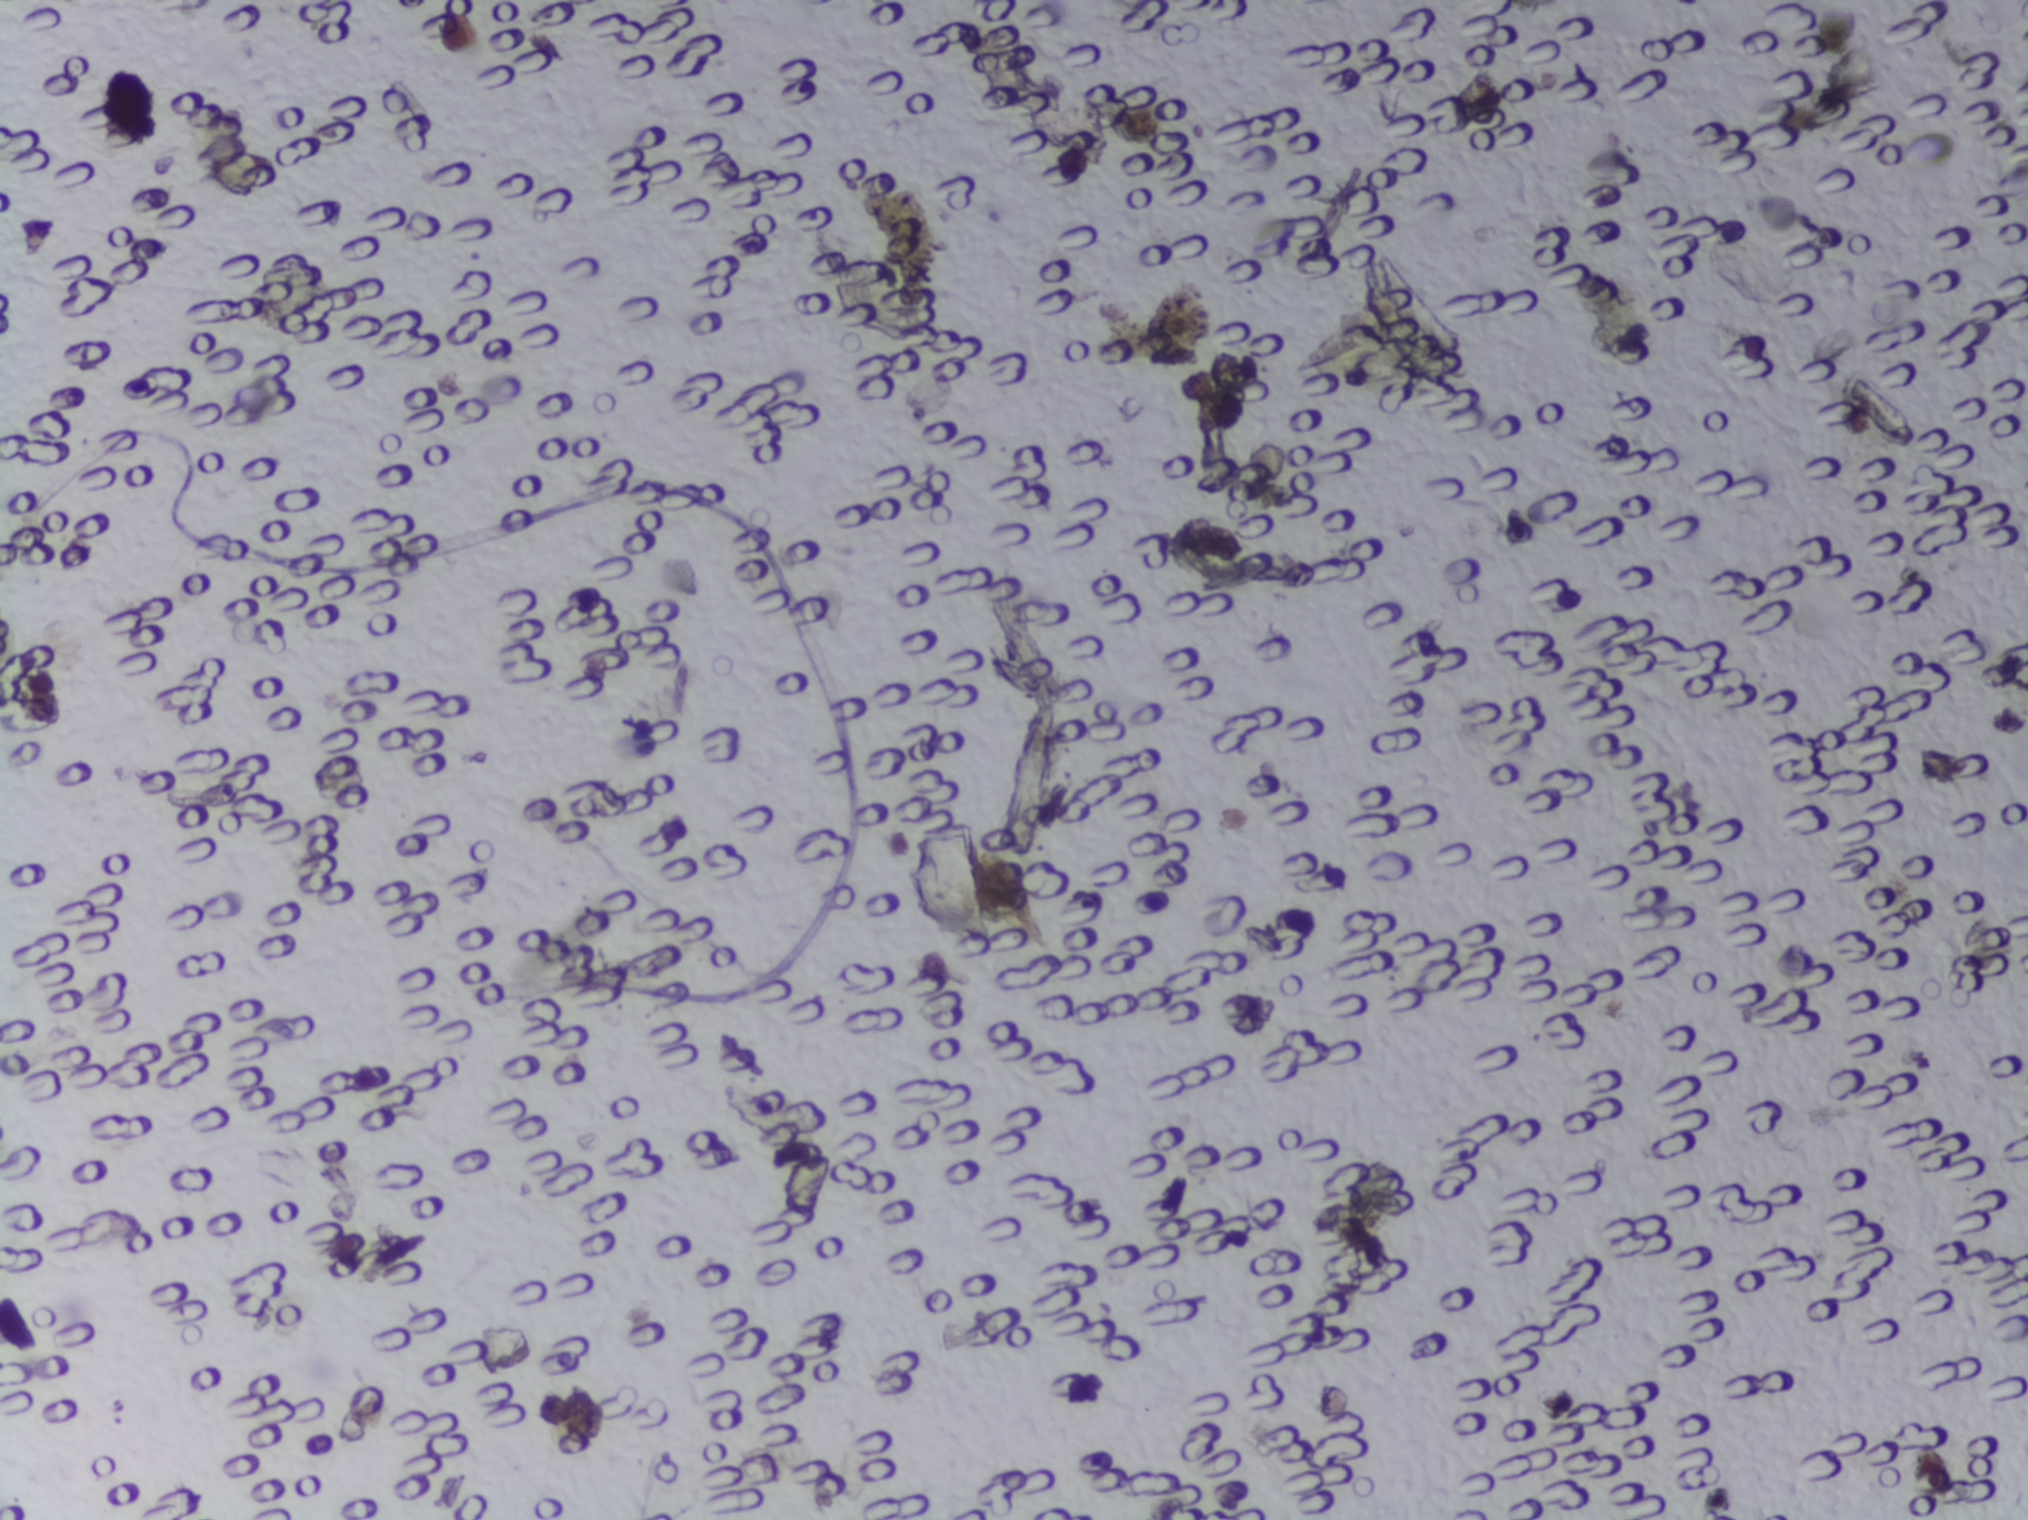
Photograph from an automated digital microscope: urine filter membrane, 4× objective. Field of view: about 1.5 mm wide and 1.1 mm high.
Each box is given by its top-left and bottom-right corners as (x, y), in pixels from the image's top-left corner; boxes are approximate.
No Schistosoma egg is outlined in this image's expert annotation.